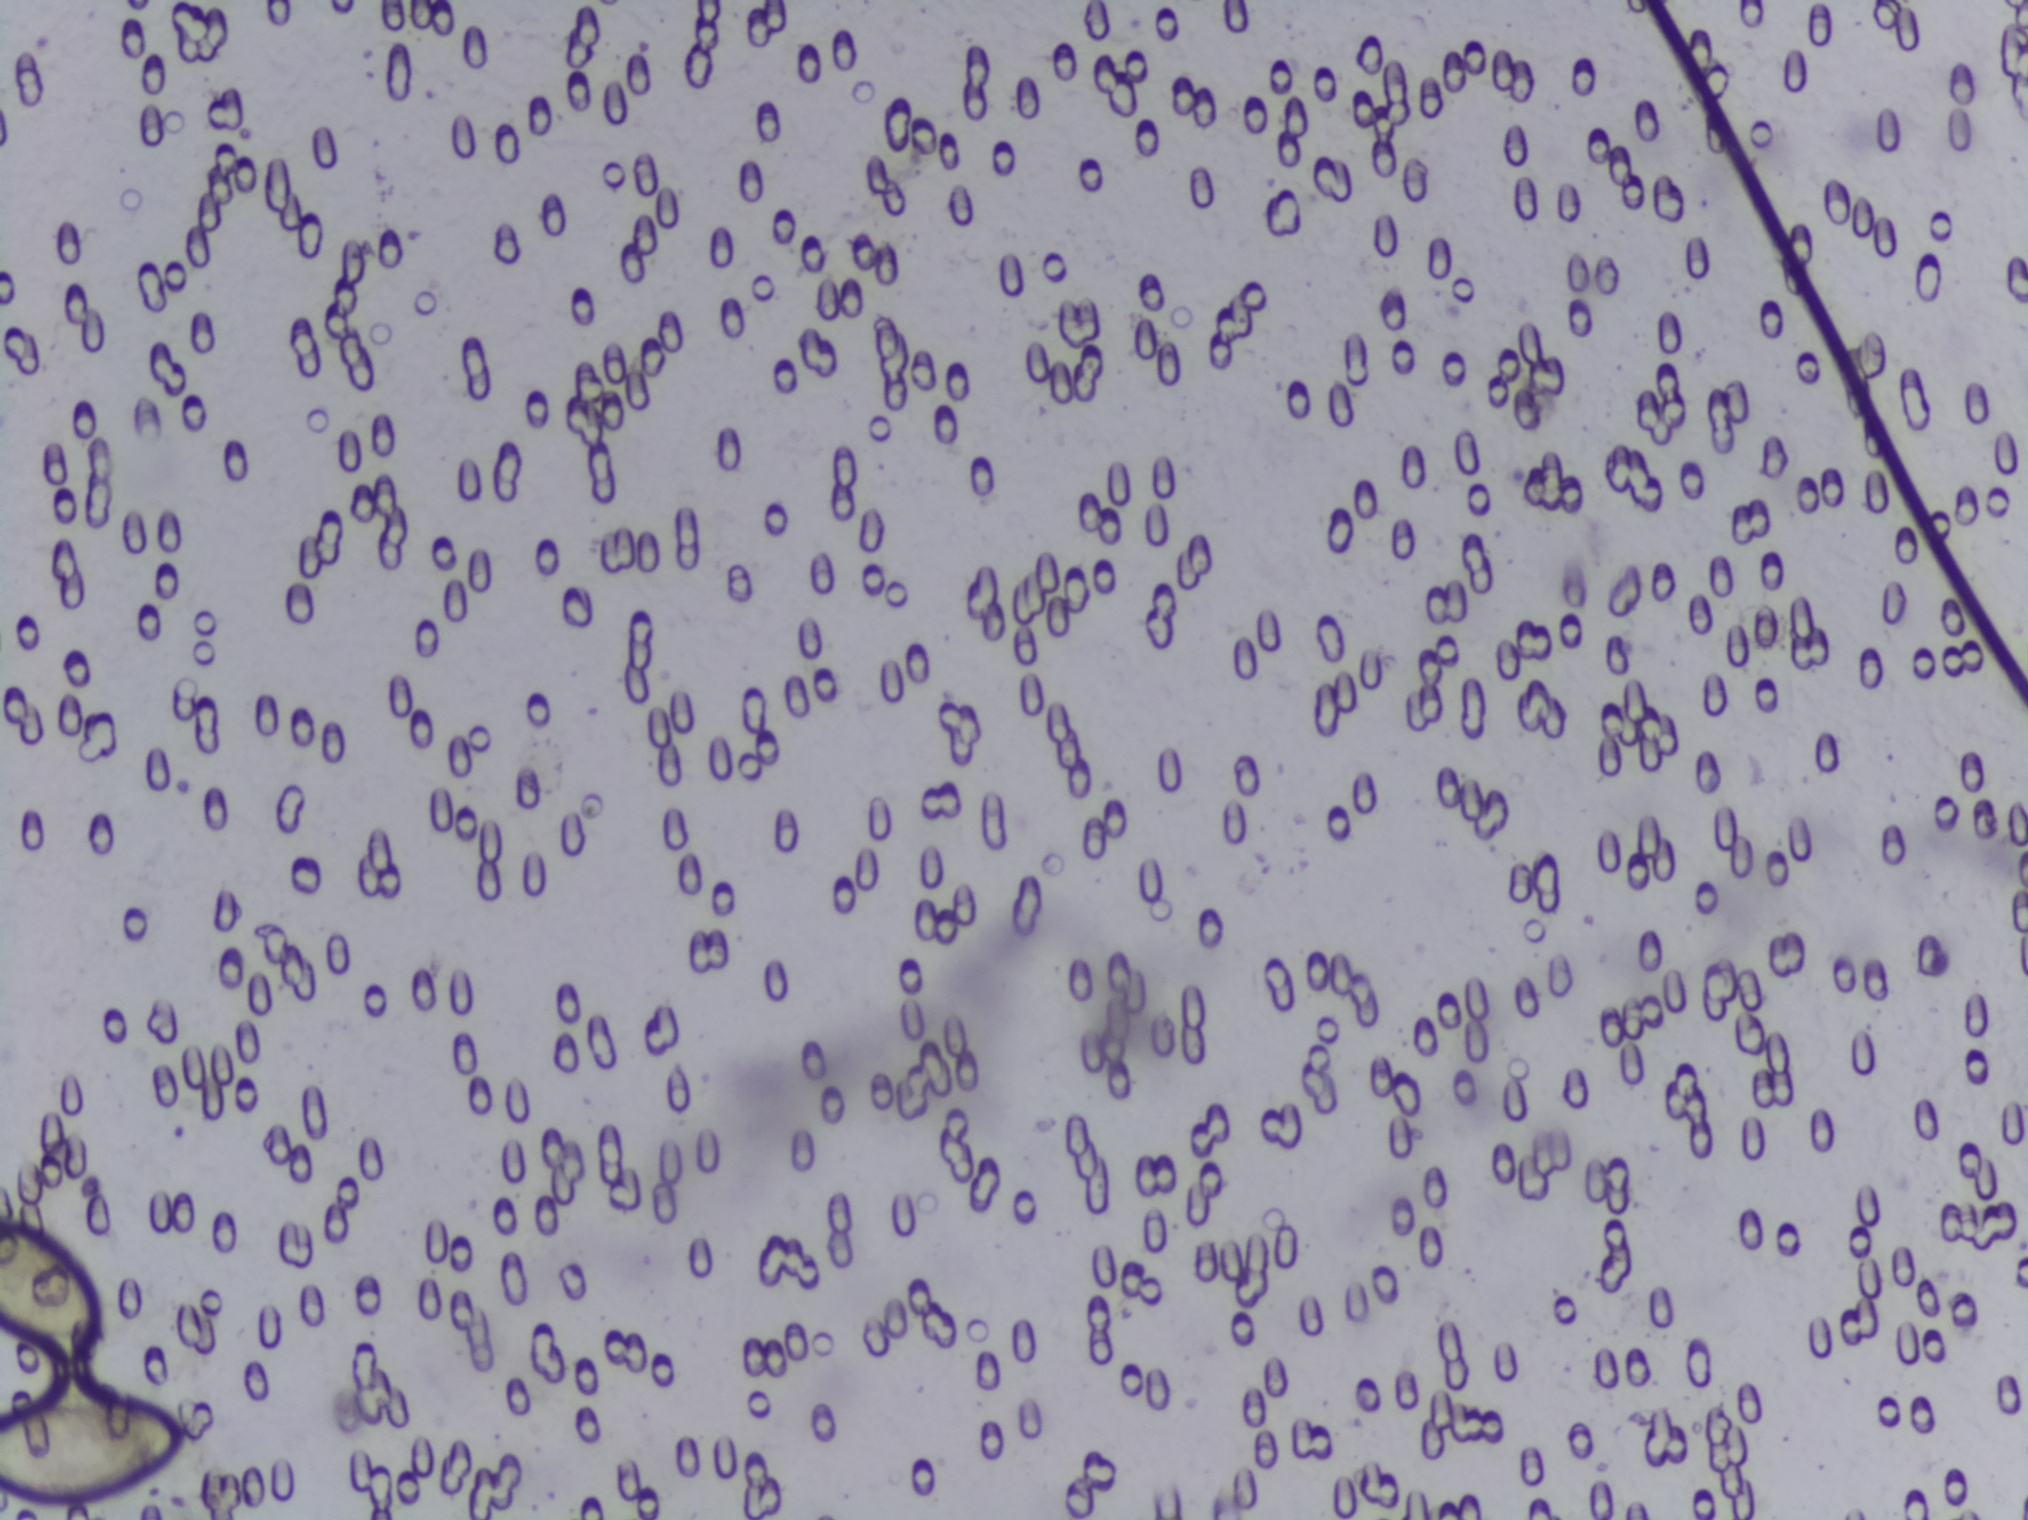
Urine filtration membrane under a 4× objective, photographed by an automated digital microscope.
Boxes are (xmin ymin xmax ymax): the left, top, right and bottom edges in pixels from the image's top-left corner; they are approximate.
Schistosoma eggs are outlined in two areas of this image, listed from left to right: (xmin=0 ymin=1214 xmax=111 ymax=1344) (reaching the left edge of the frame) and (xmin=0 ymin=1393 xmax=193 ymax=1506) (reaching the left edge of the frame). An outlined area can hold more than one egg.